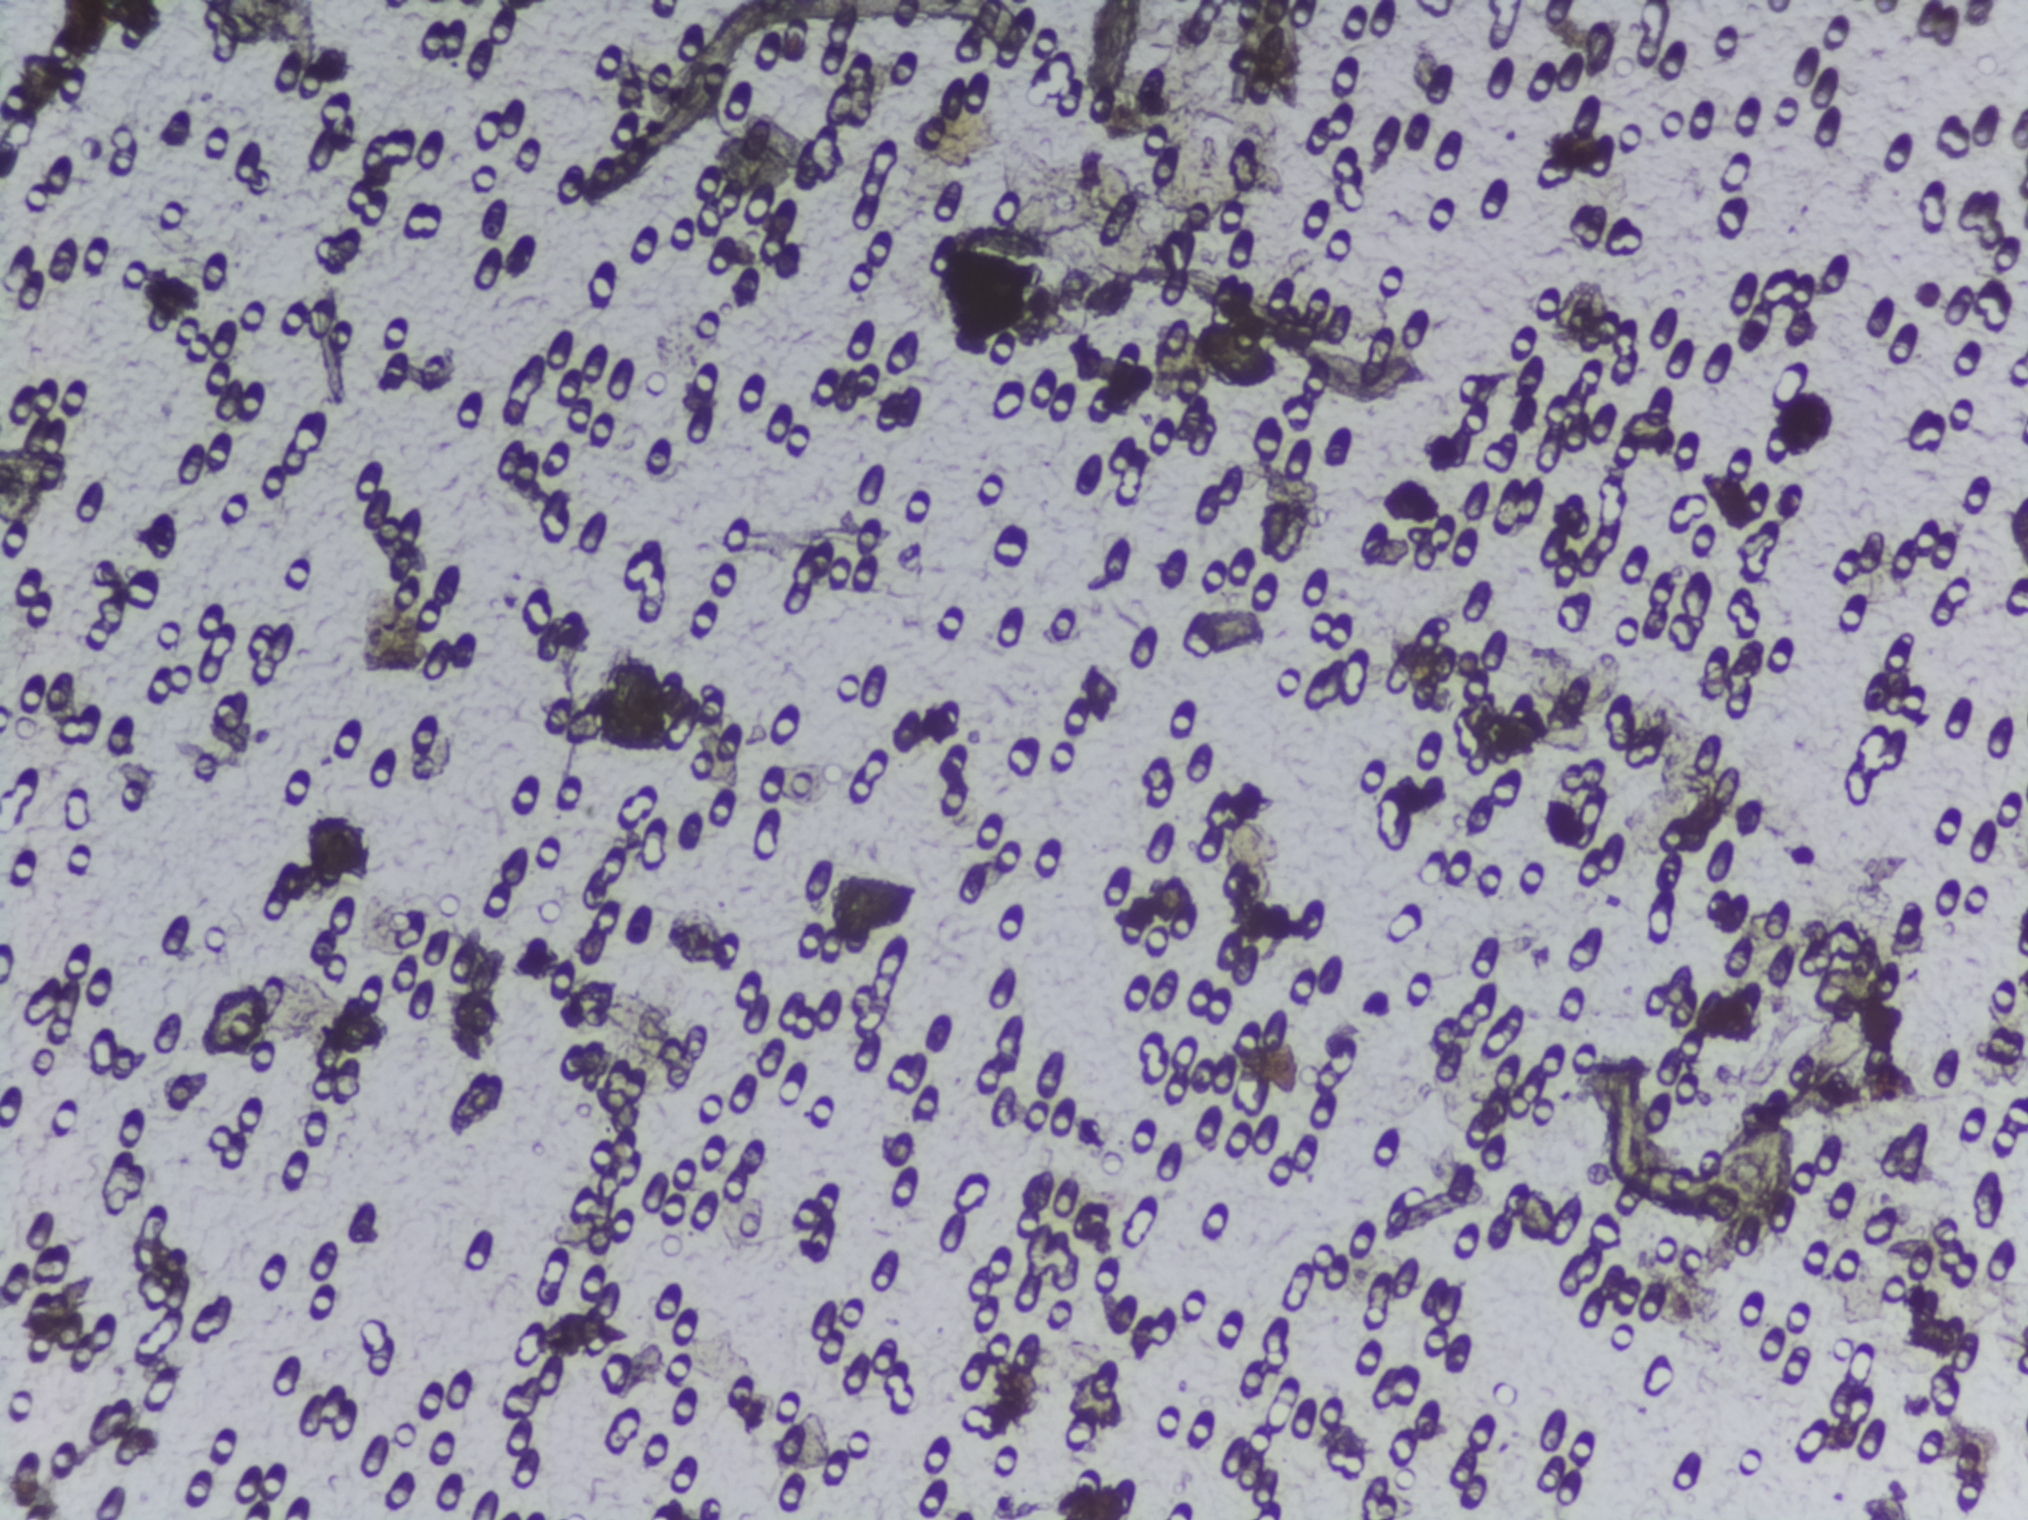
Urine filtration membrane under a 4× objective, photographed by an automated digital microscope.
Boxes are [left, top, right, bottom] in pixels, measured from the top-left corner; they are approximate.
The expert annotation outlines no Schistosoma egg in this image.